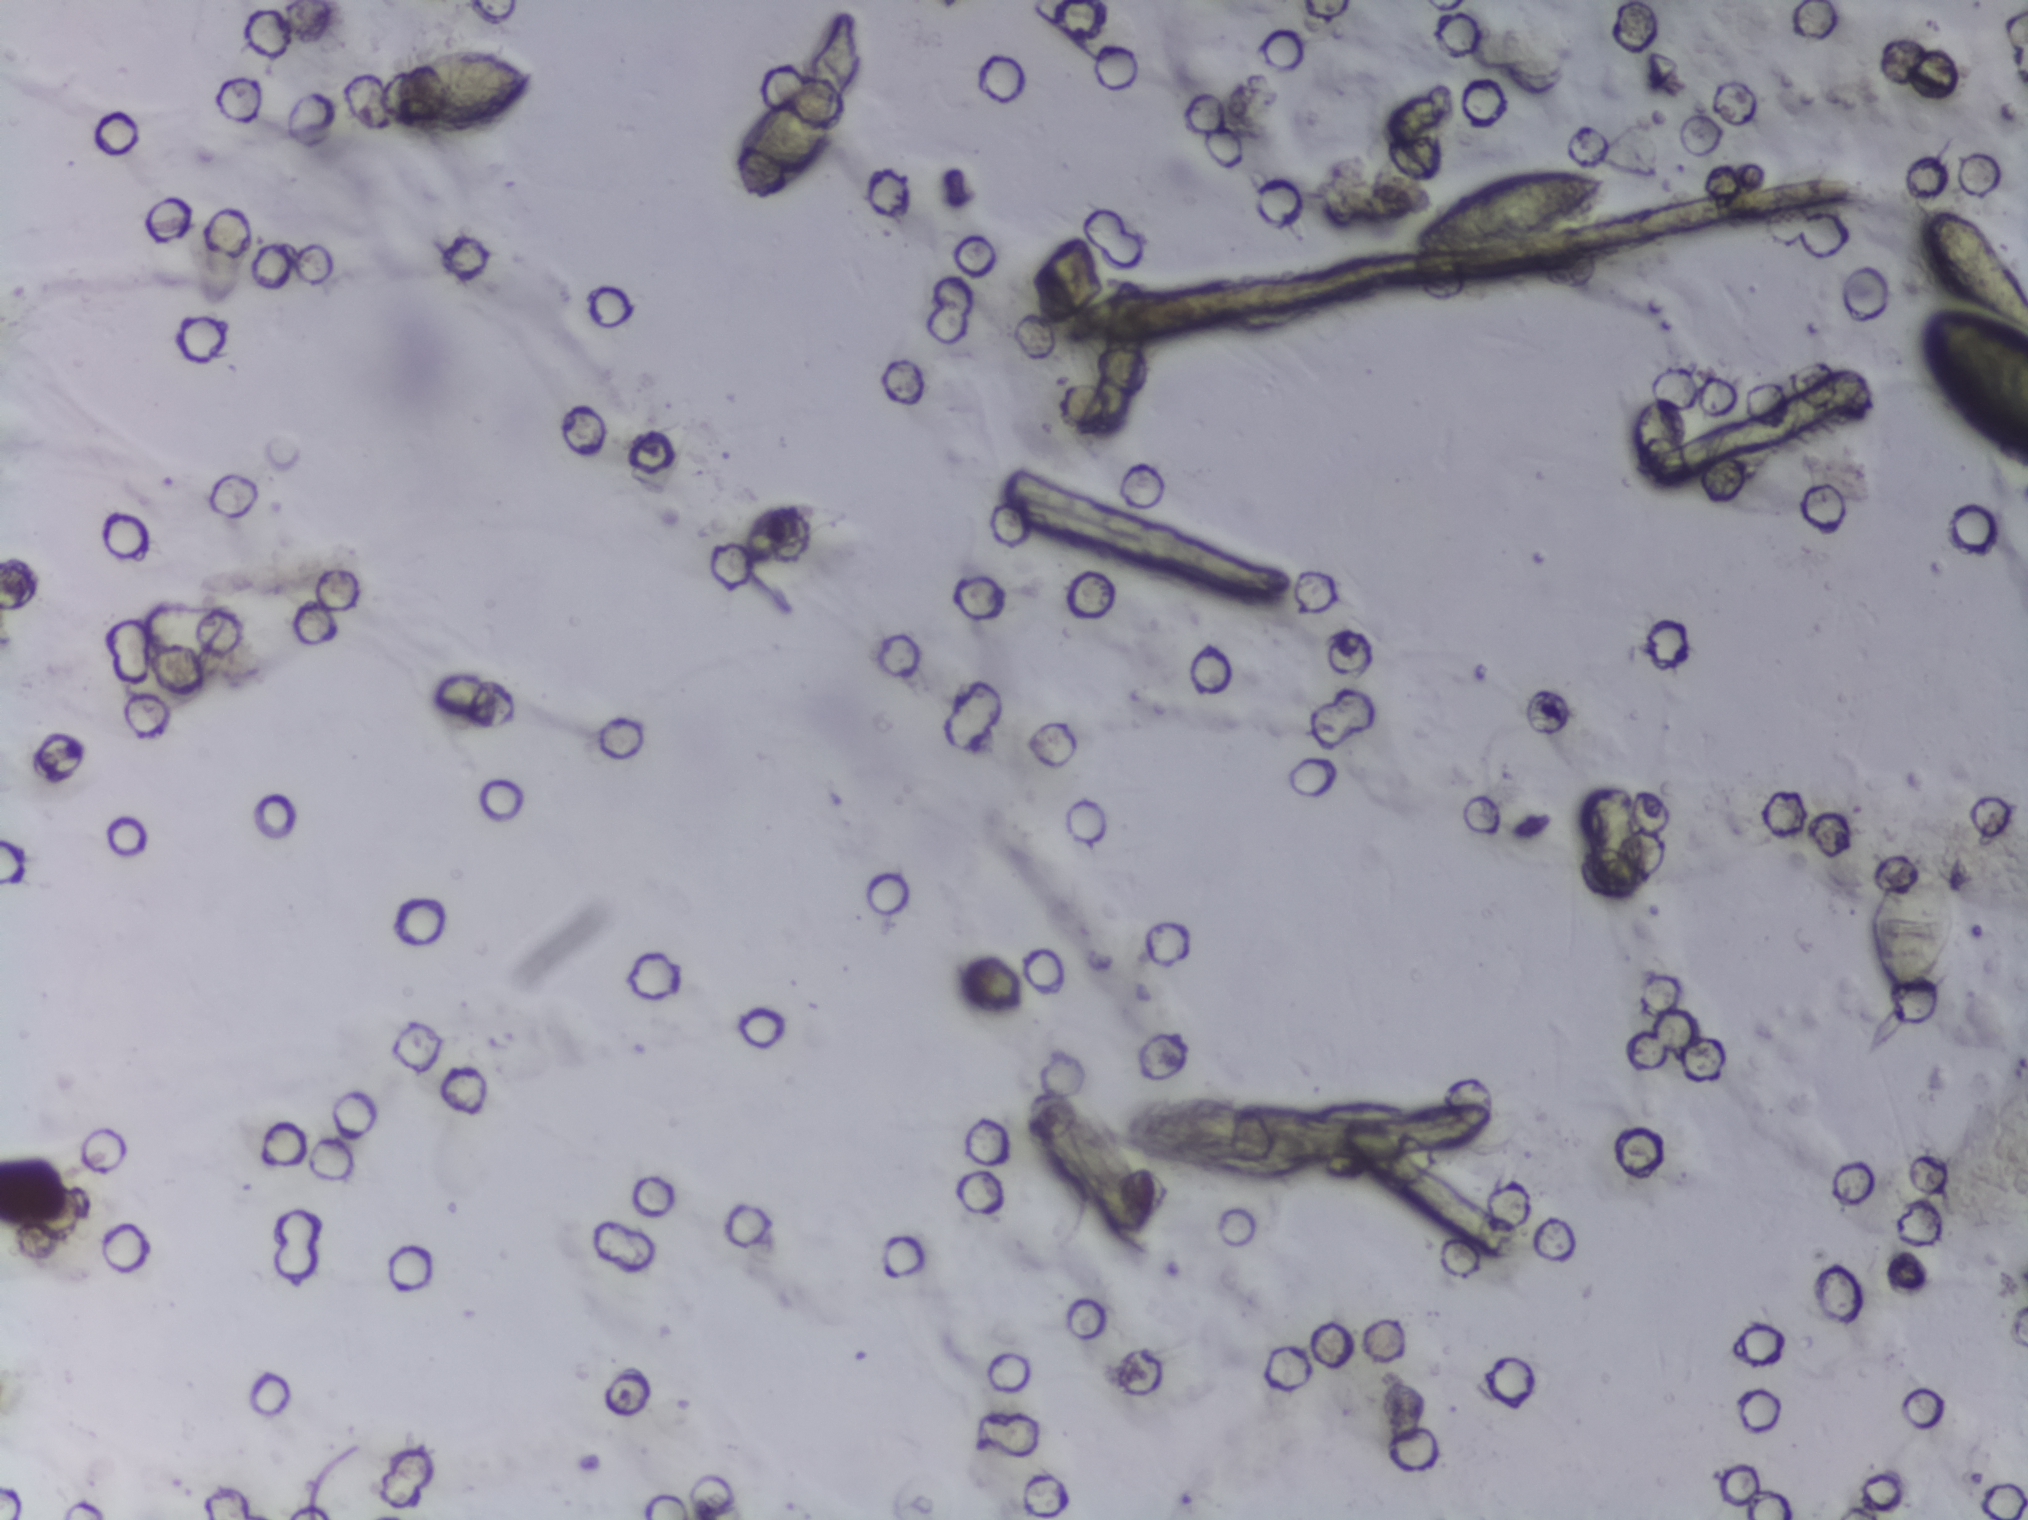
Microscope photograph (4× objective) of a membrane that a urine sample was filtered through.
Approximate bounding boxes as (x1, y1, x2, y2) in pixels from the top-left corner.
Three areas of this image are outlined as Schistosoma eggs, from left to right: (373, 44, 541, 129); (1415, 168, 1607, 263); (1921, 308, 2027, 468) (reaching the right edge of the frame). A single outlined area may contain several eggs.